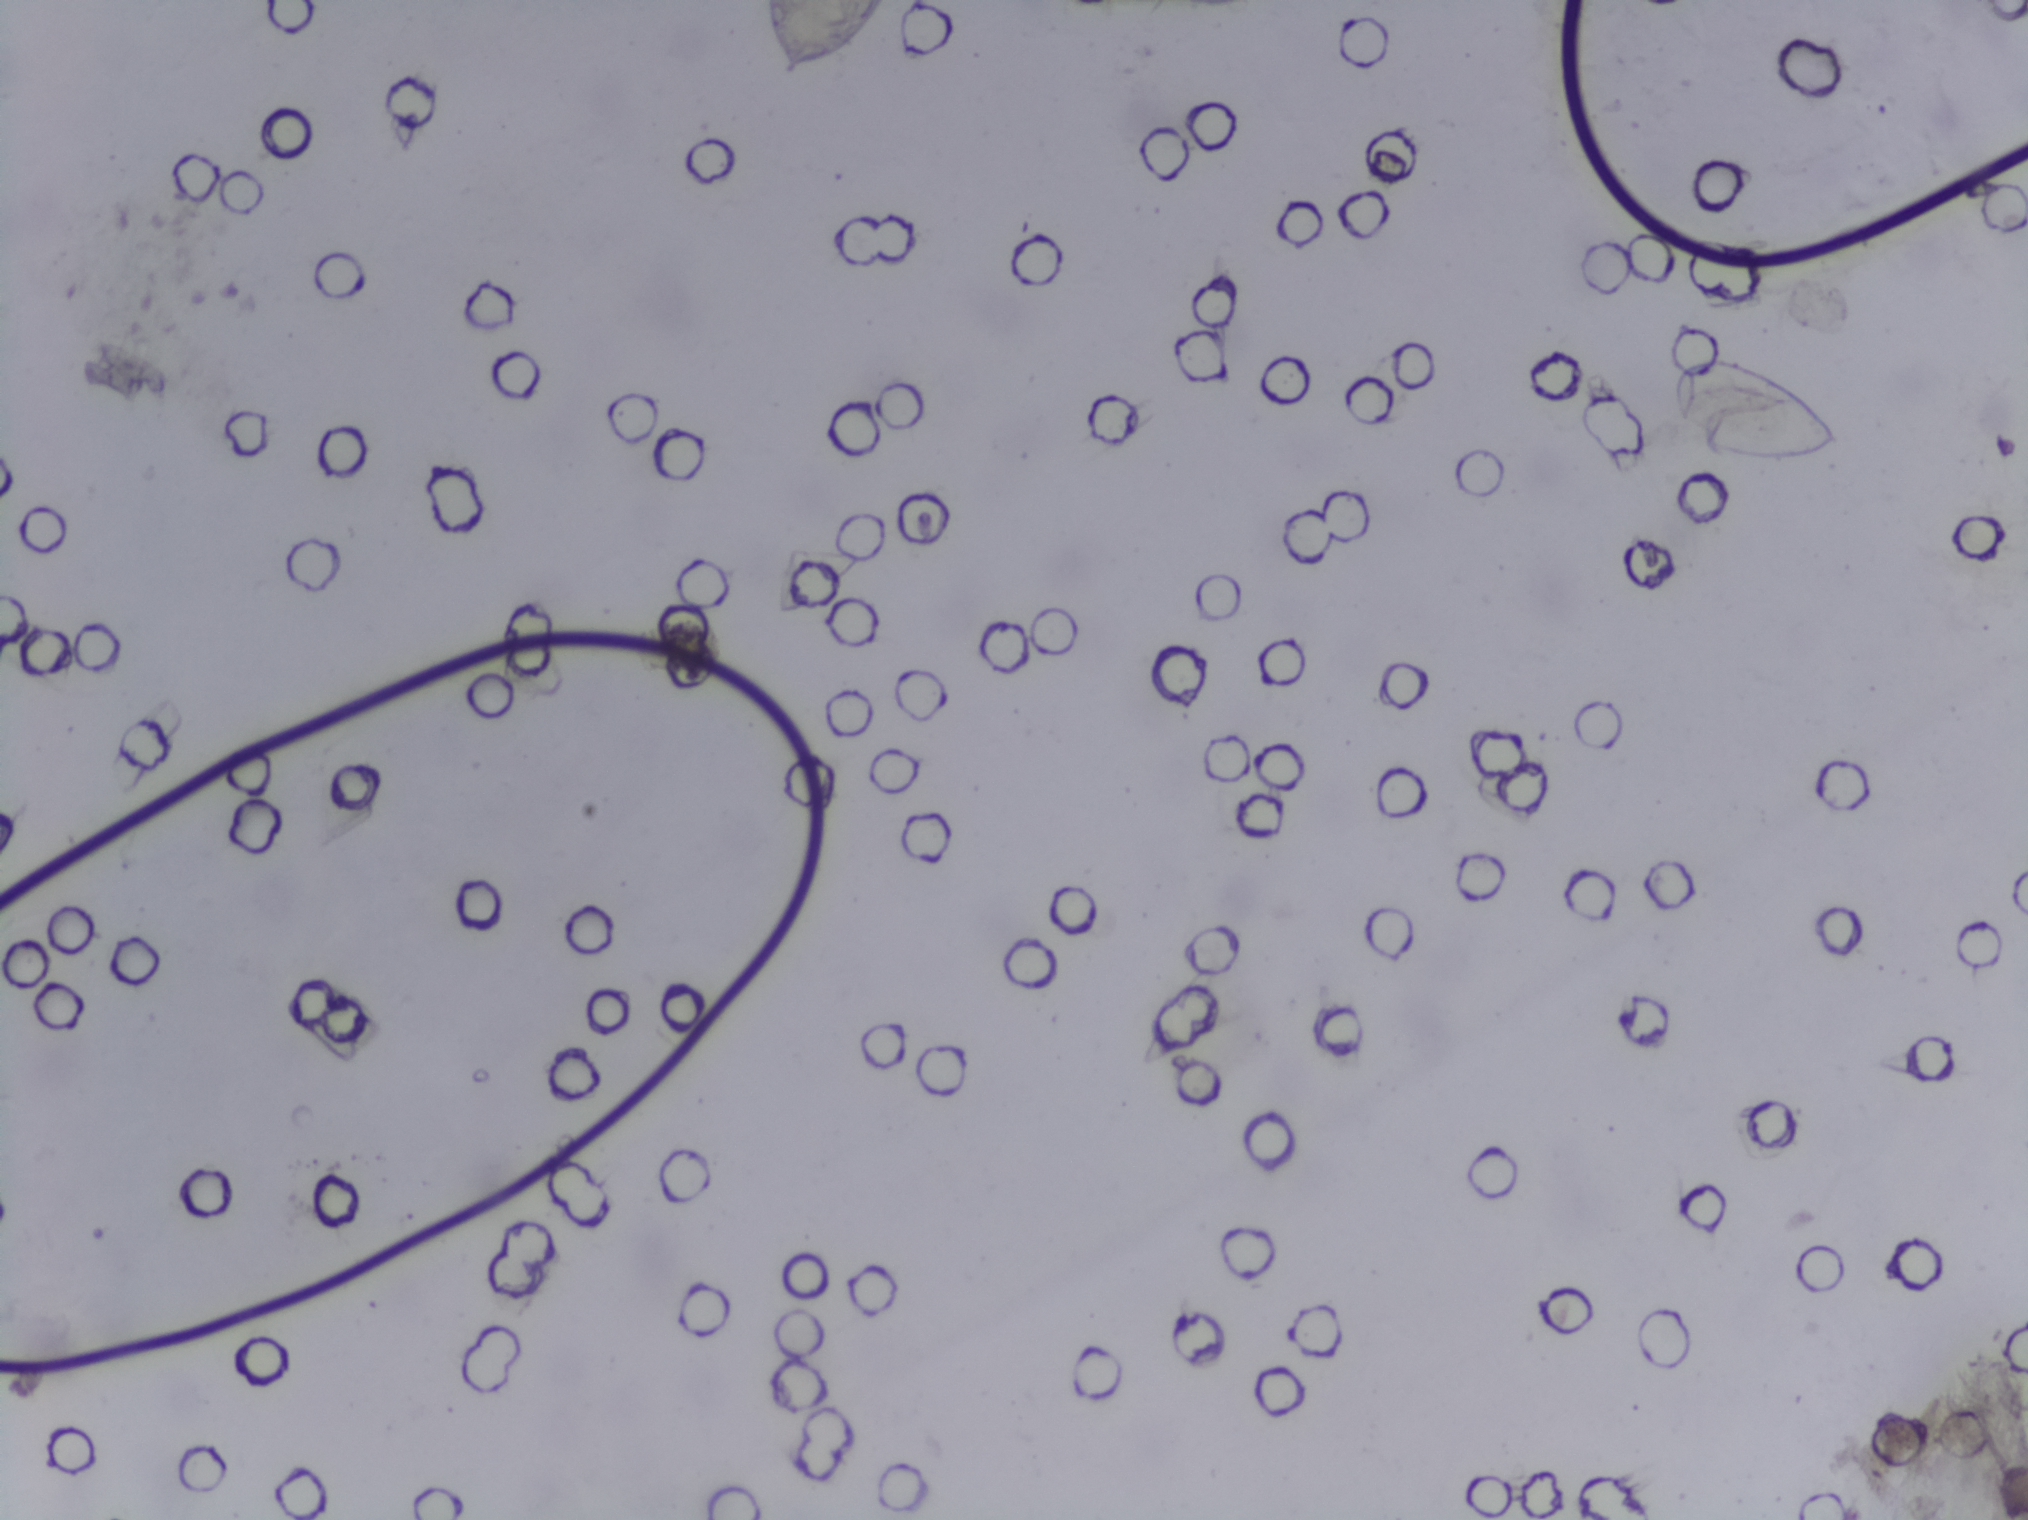
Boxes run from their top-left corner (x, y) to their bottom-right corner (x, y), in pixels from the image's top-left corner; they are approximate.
Outlined Schistosoma egg areas, left to right:
1. (753, 0) to (902, 85) (reaching the top edge of the frame)
2. (1663, 346) to (1841, 468)
An outlined area can hold more than one egg.
One field of view of a urine filter membrane, 4× objective, 2028 × 1520 pixels. The image covers about 1.5 × 1.1 mm of the membrane.